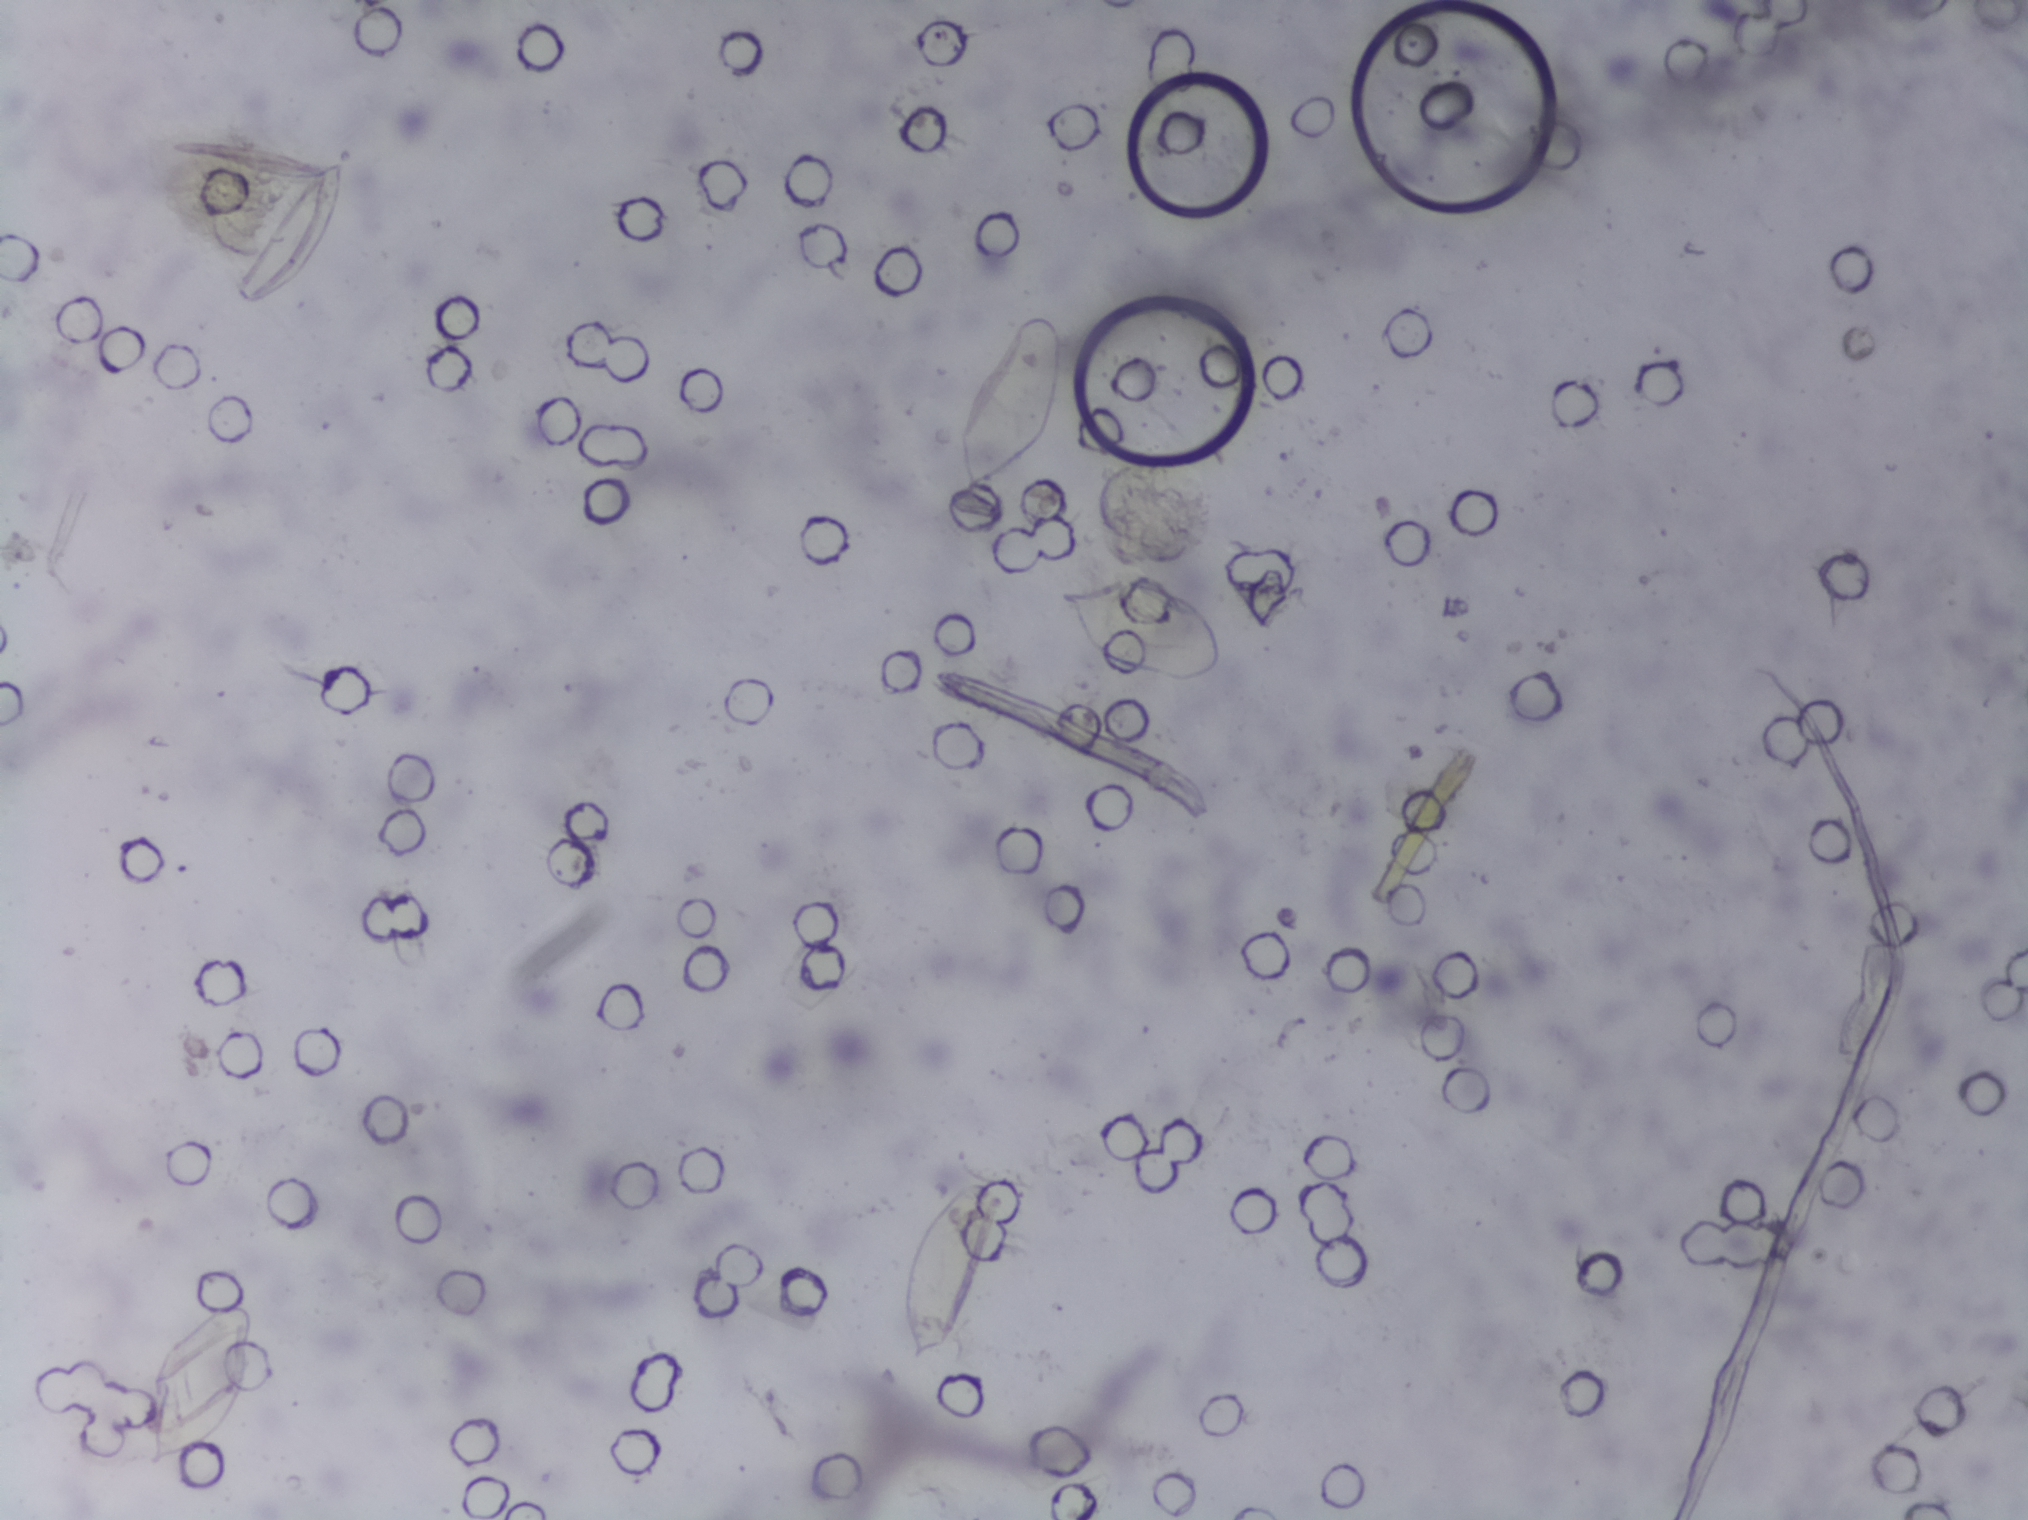
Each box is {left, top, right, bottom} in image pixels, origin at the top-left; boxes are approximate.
Schistosoma eggs, outlined areas: {149, 1298, 256, 1465}; {902, 1174, 1008, 1368}; {956, 308, 1064, 498}; {1053, 573, 1225, 685}. Eggs that touch can end up inside the same outlined area. A marked egg may occasionally be S. mansoni rather than S. haematobium.
Photograph from an automated digital microscope: urine filter membrane, 4× objective.